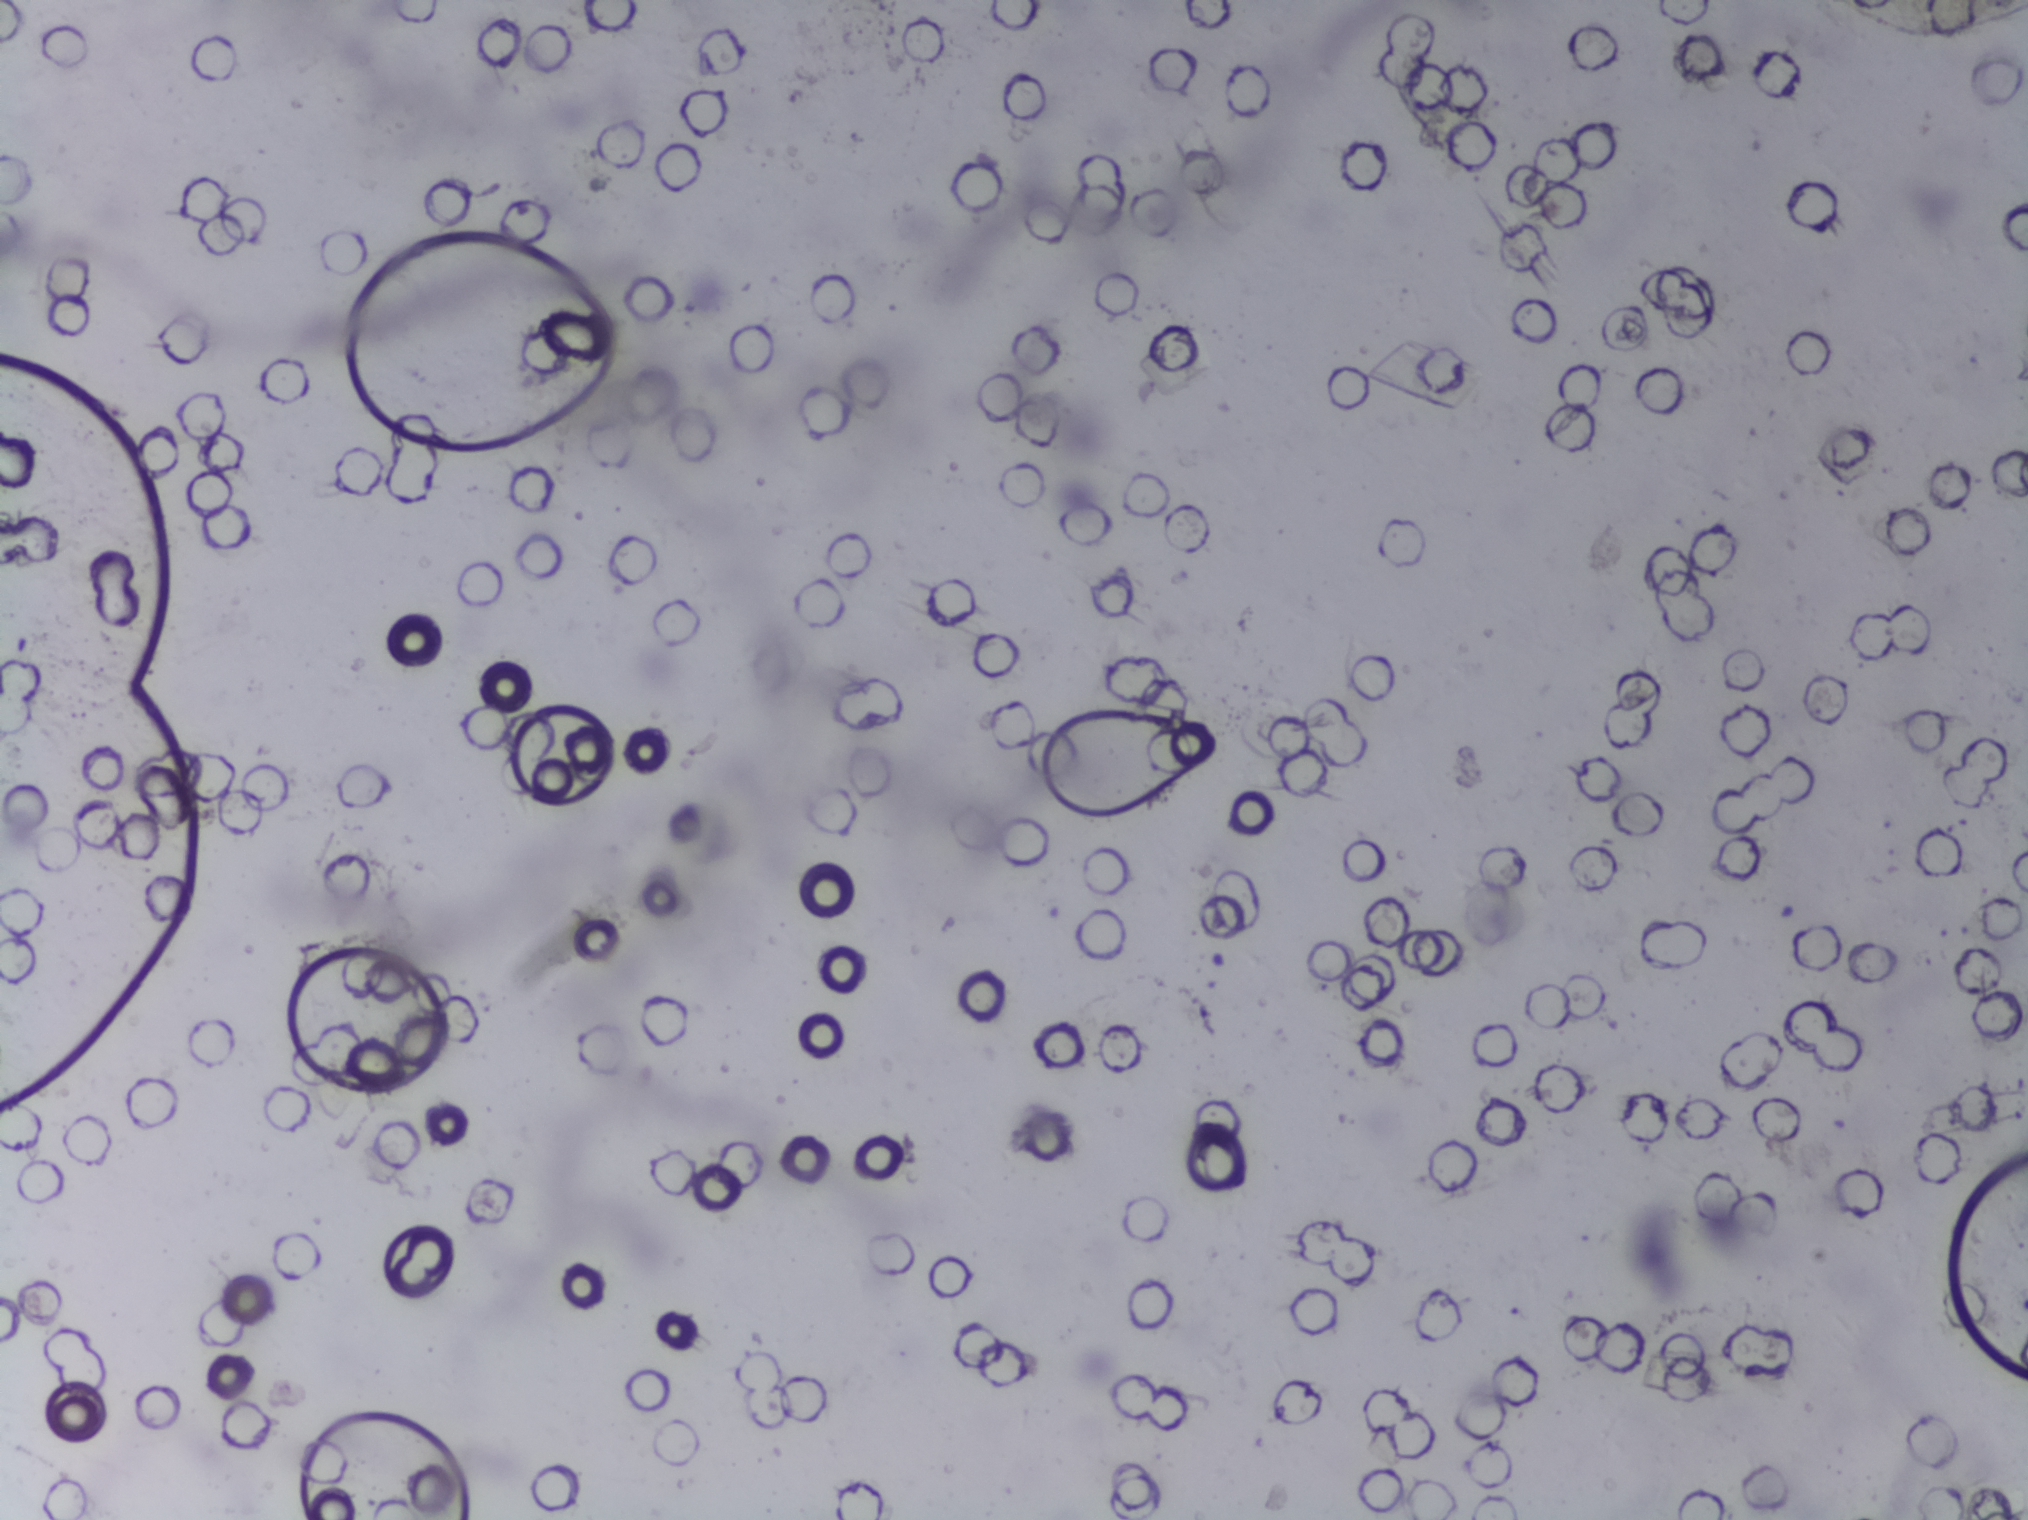
Microscope photograph (4× objective) of a membrane that a urine sample was filtered through. Field of view: about 1.5 mm wide and 1.1 mm high.
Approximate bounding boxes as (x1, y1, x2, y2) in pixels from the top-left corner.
No Schistosoma egg is outlined in this image's expert annotation.